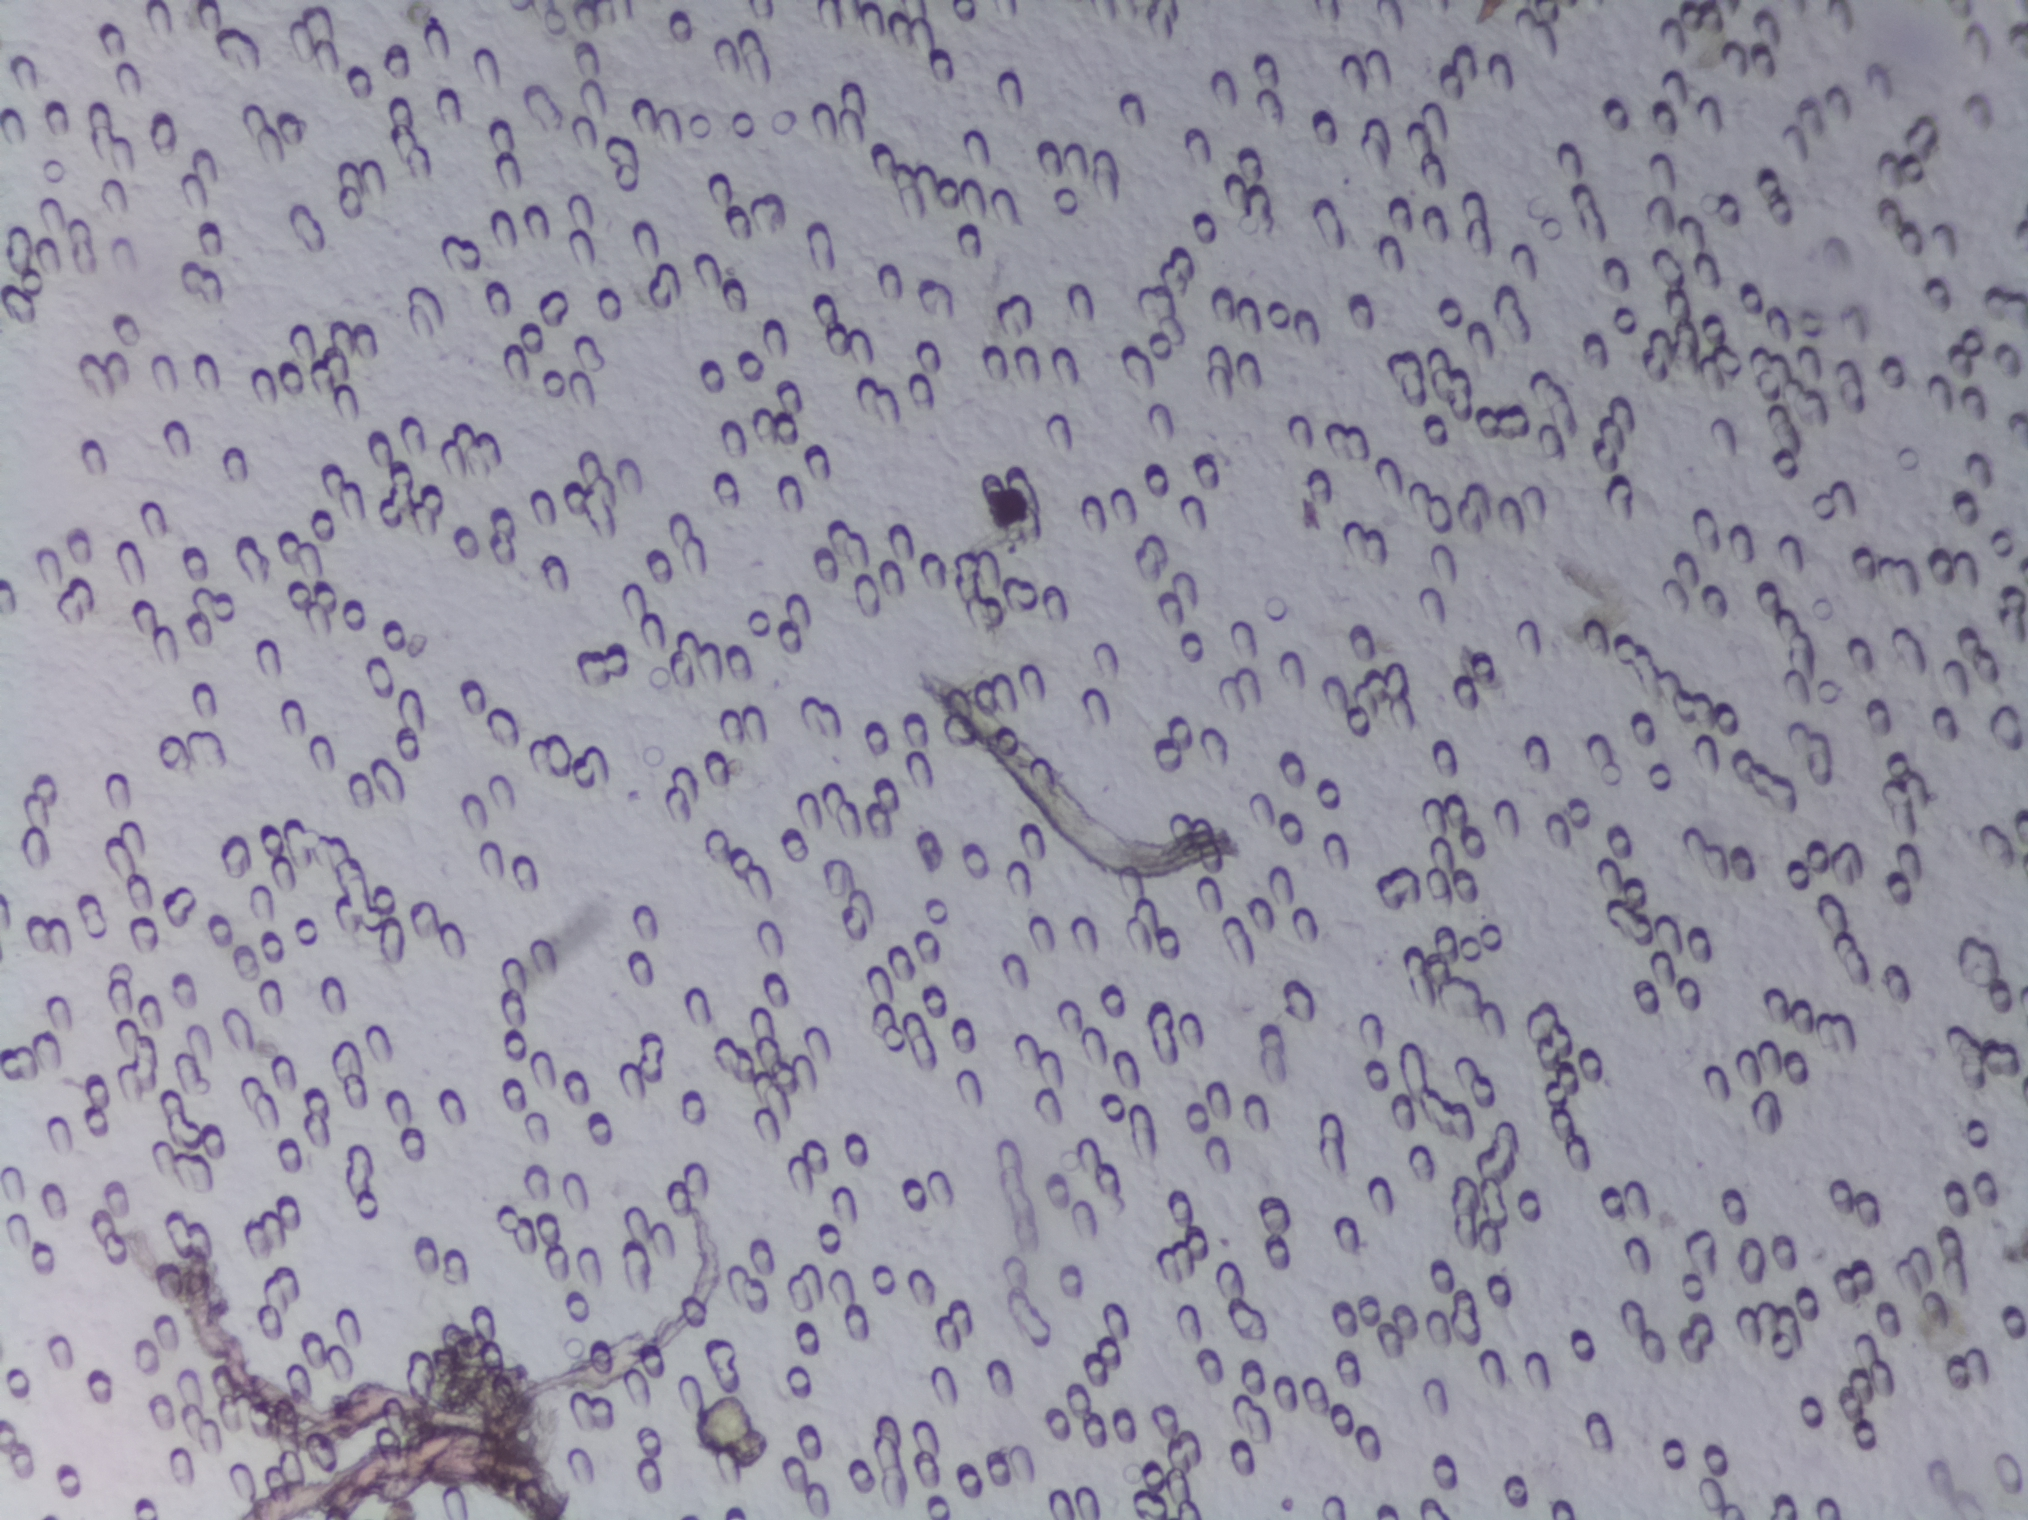
Microscope photograph (4× objective) of a membrane that a urine sample was filtered through.
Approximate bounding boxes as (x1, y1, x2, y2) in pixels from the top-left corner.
The expert annotation outlines no Schistosoma egg in this image.